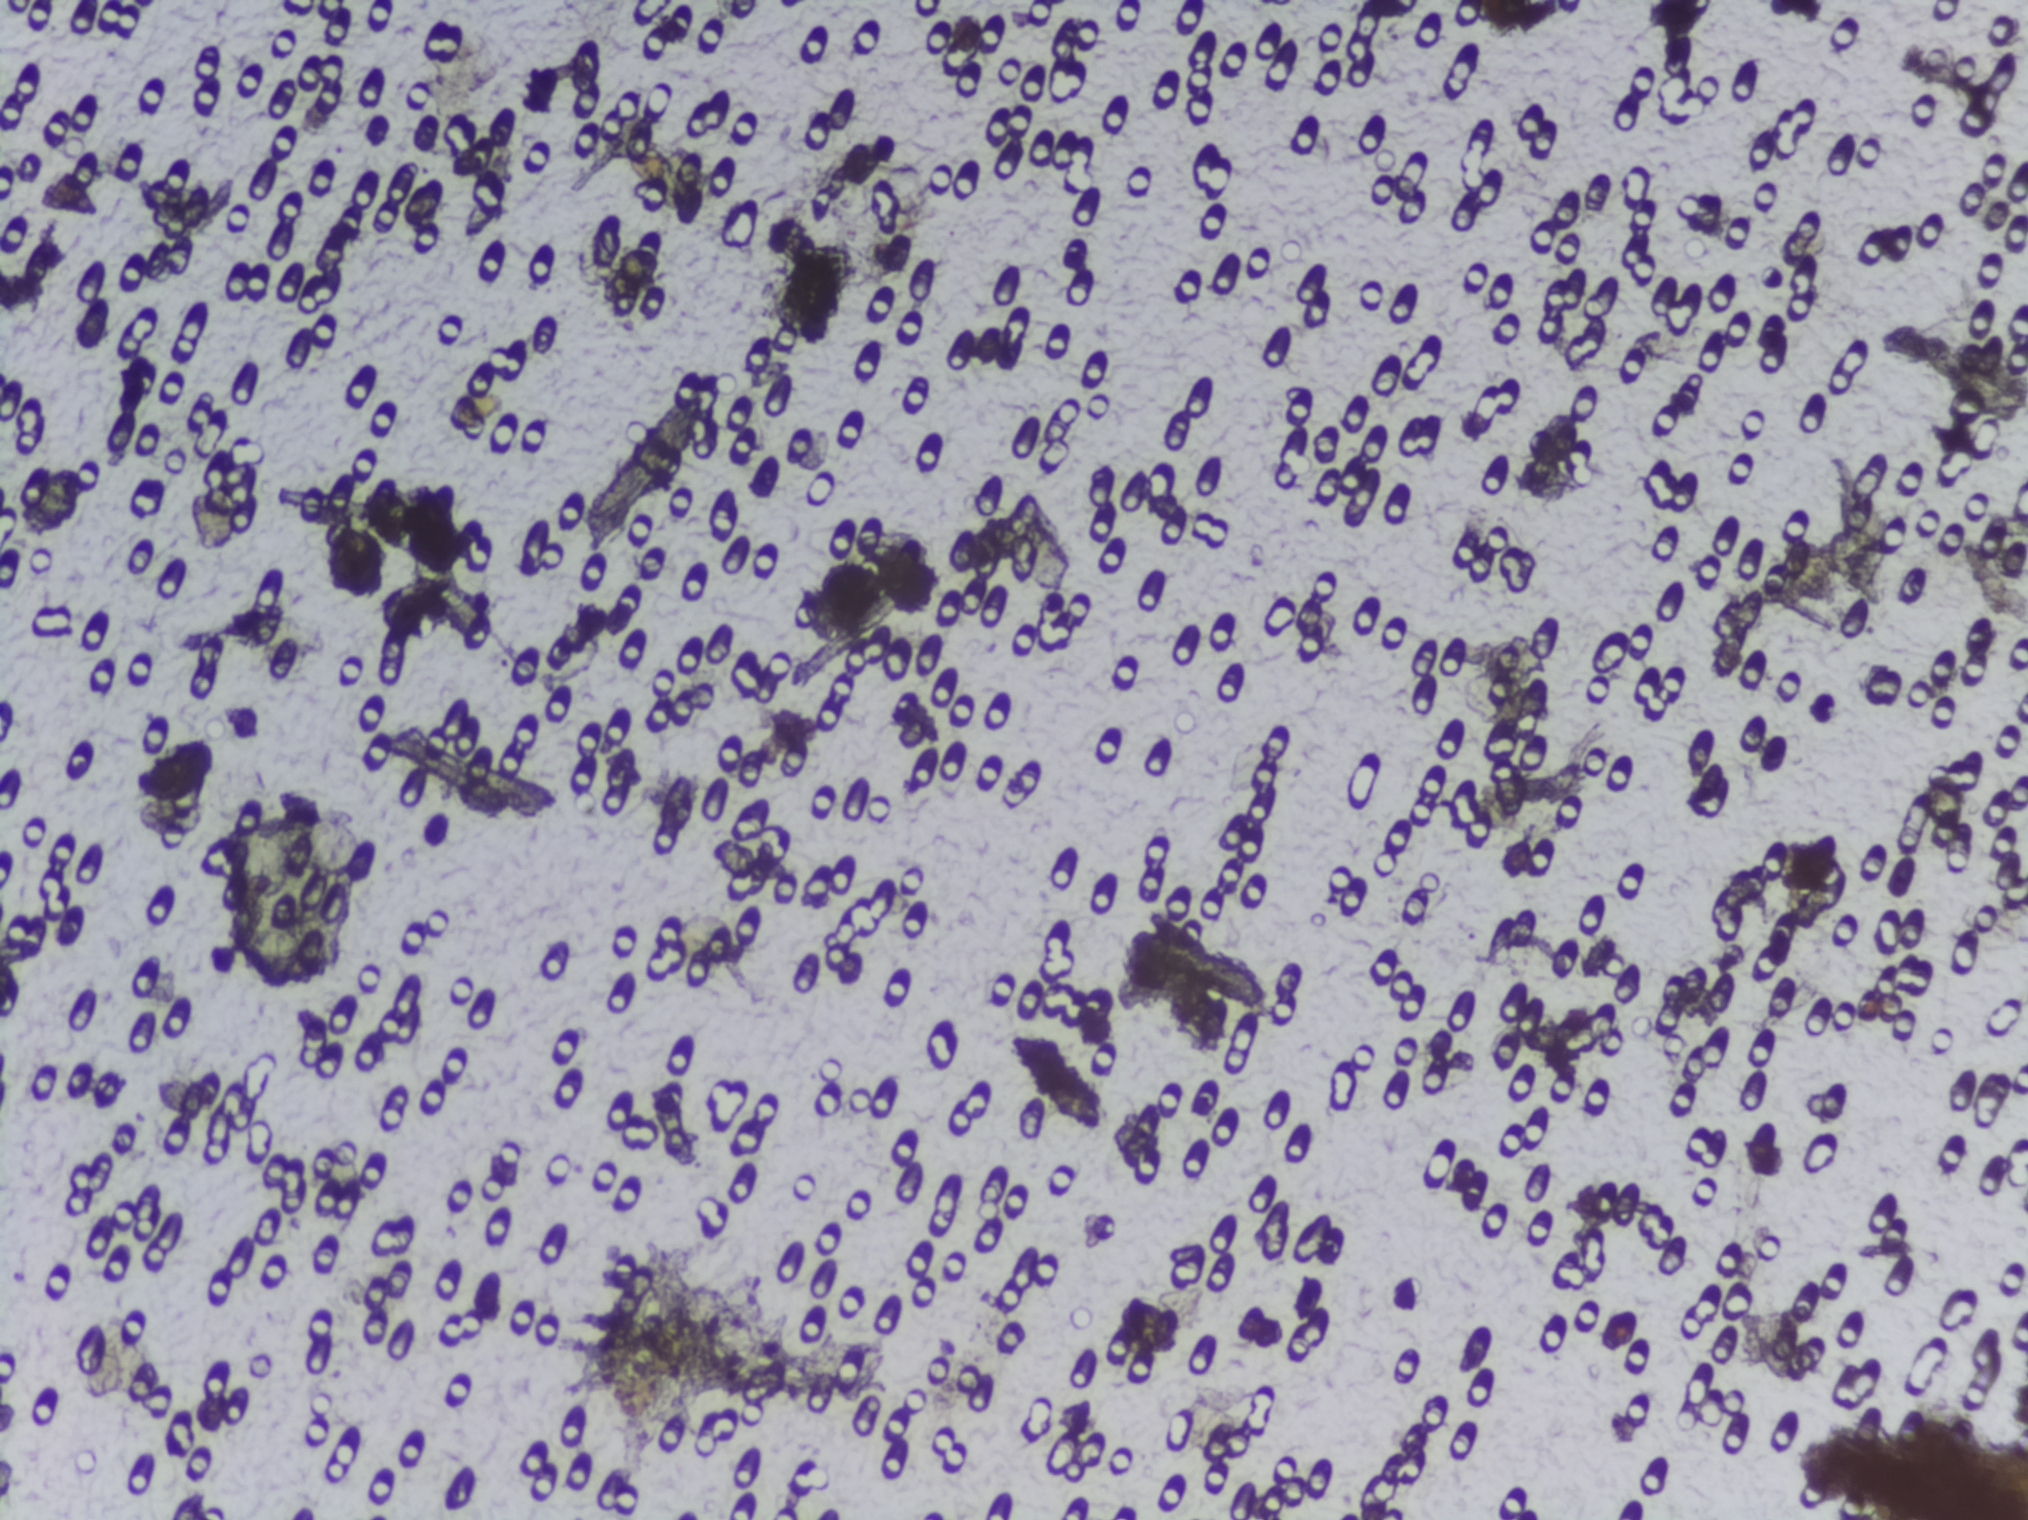
One field of view of a urine filter membrane, 4× objective, 2028 × 1520 pixels. The field of view is about 1.5 mm × 1.1 mm.
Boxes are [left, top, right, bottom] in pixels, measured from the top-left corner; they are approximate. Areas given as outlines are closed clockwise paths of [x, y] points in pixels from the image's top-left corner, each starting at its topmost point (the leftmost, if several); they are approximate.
Schistosoma eggs: none outlined.